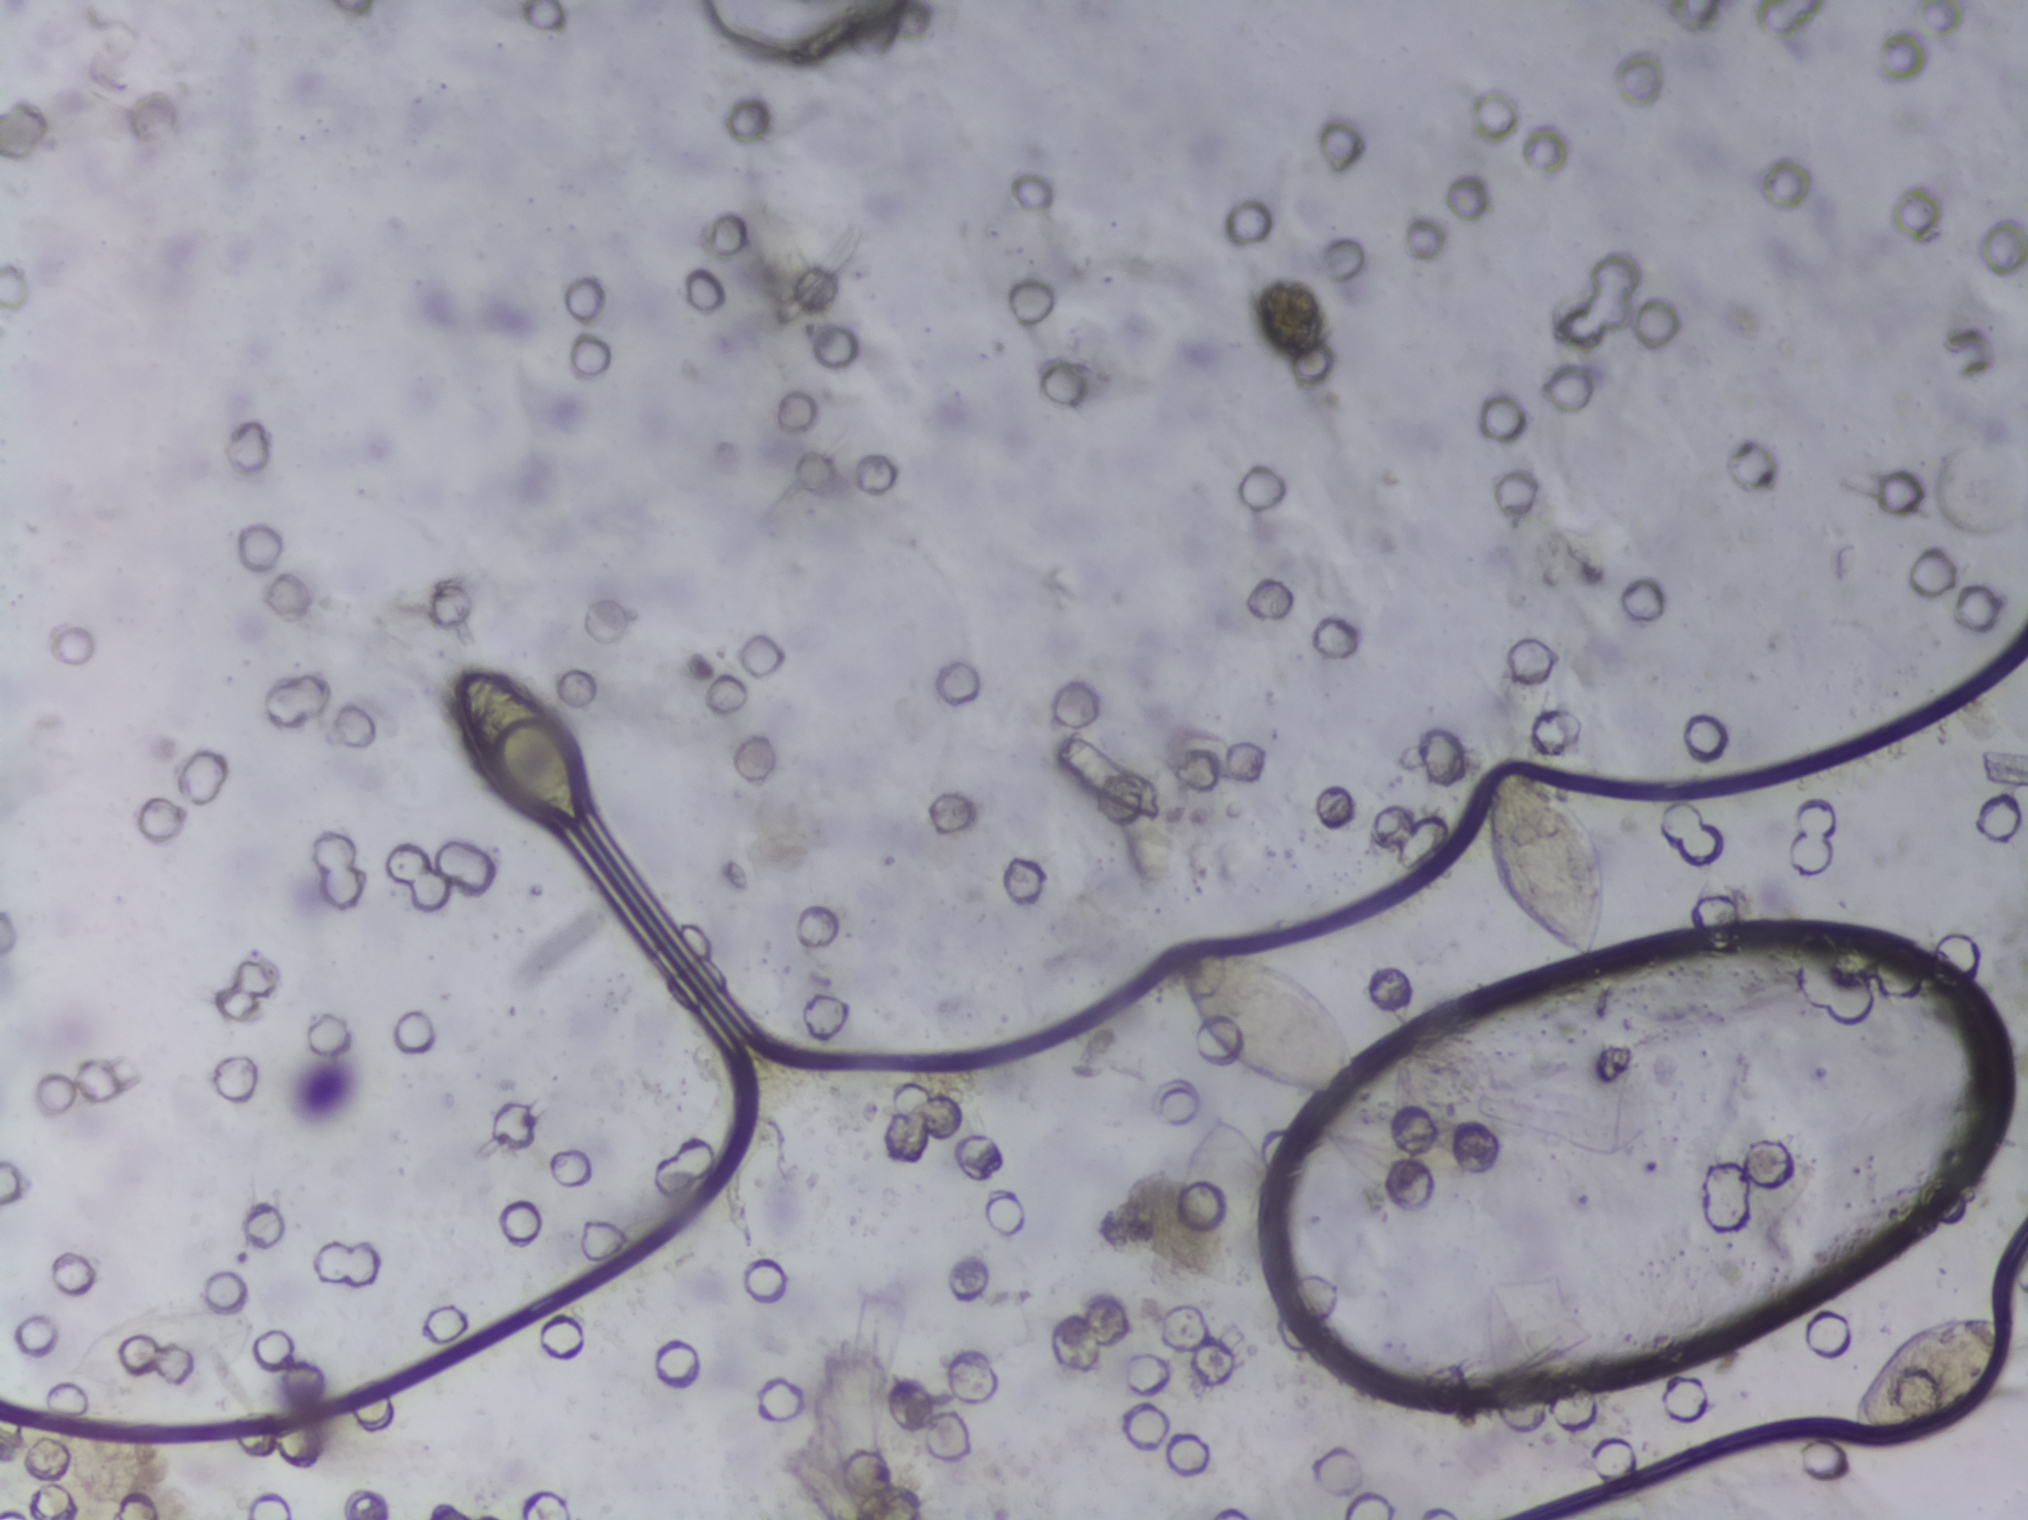
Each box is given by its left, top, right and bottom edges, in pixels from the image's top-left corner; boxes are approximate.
Schistosoma eggs, outlined areas: (left=455, top=669, right=582, bottom=832); (left=1163, top=944, right=1360, bottom=1103); (left=1473, top=762, right=1618, bottom=959); (left=1851, top=1311, right=2008, bottom=1447). Marked pixels, not the boxes around them: about 2.3% of the image. Eggs that touch can end up inside the same outlined area.
One field of view of a urine filter membrane, 4× objective, 2028 × 1520 pixels.